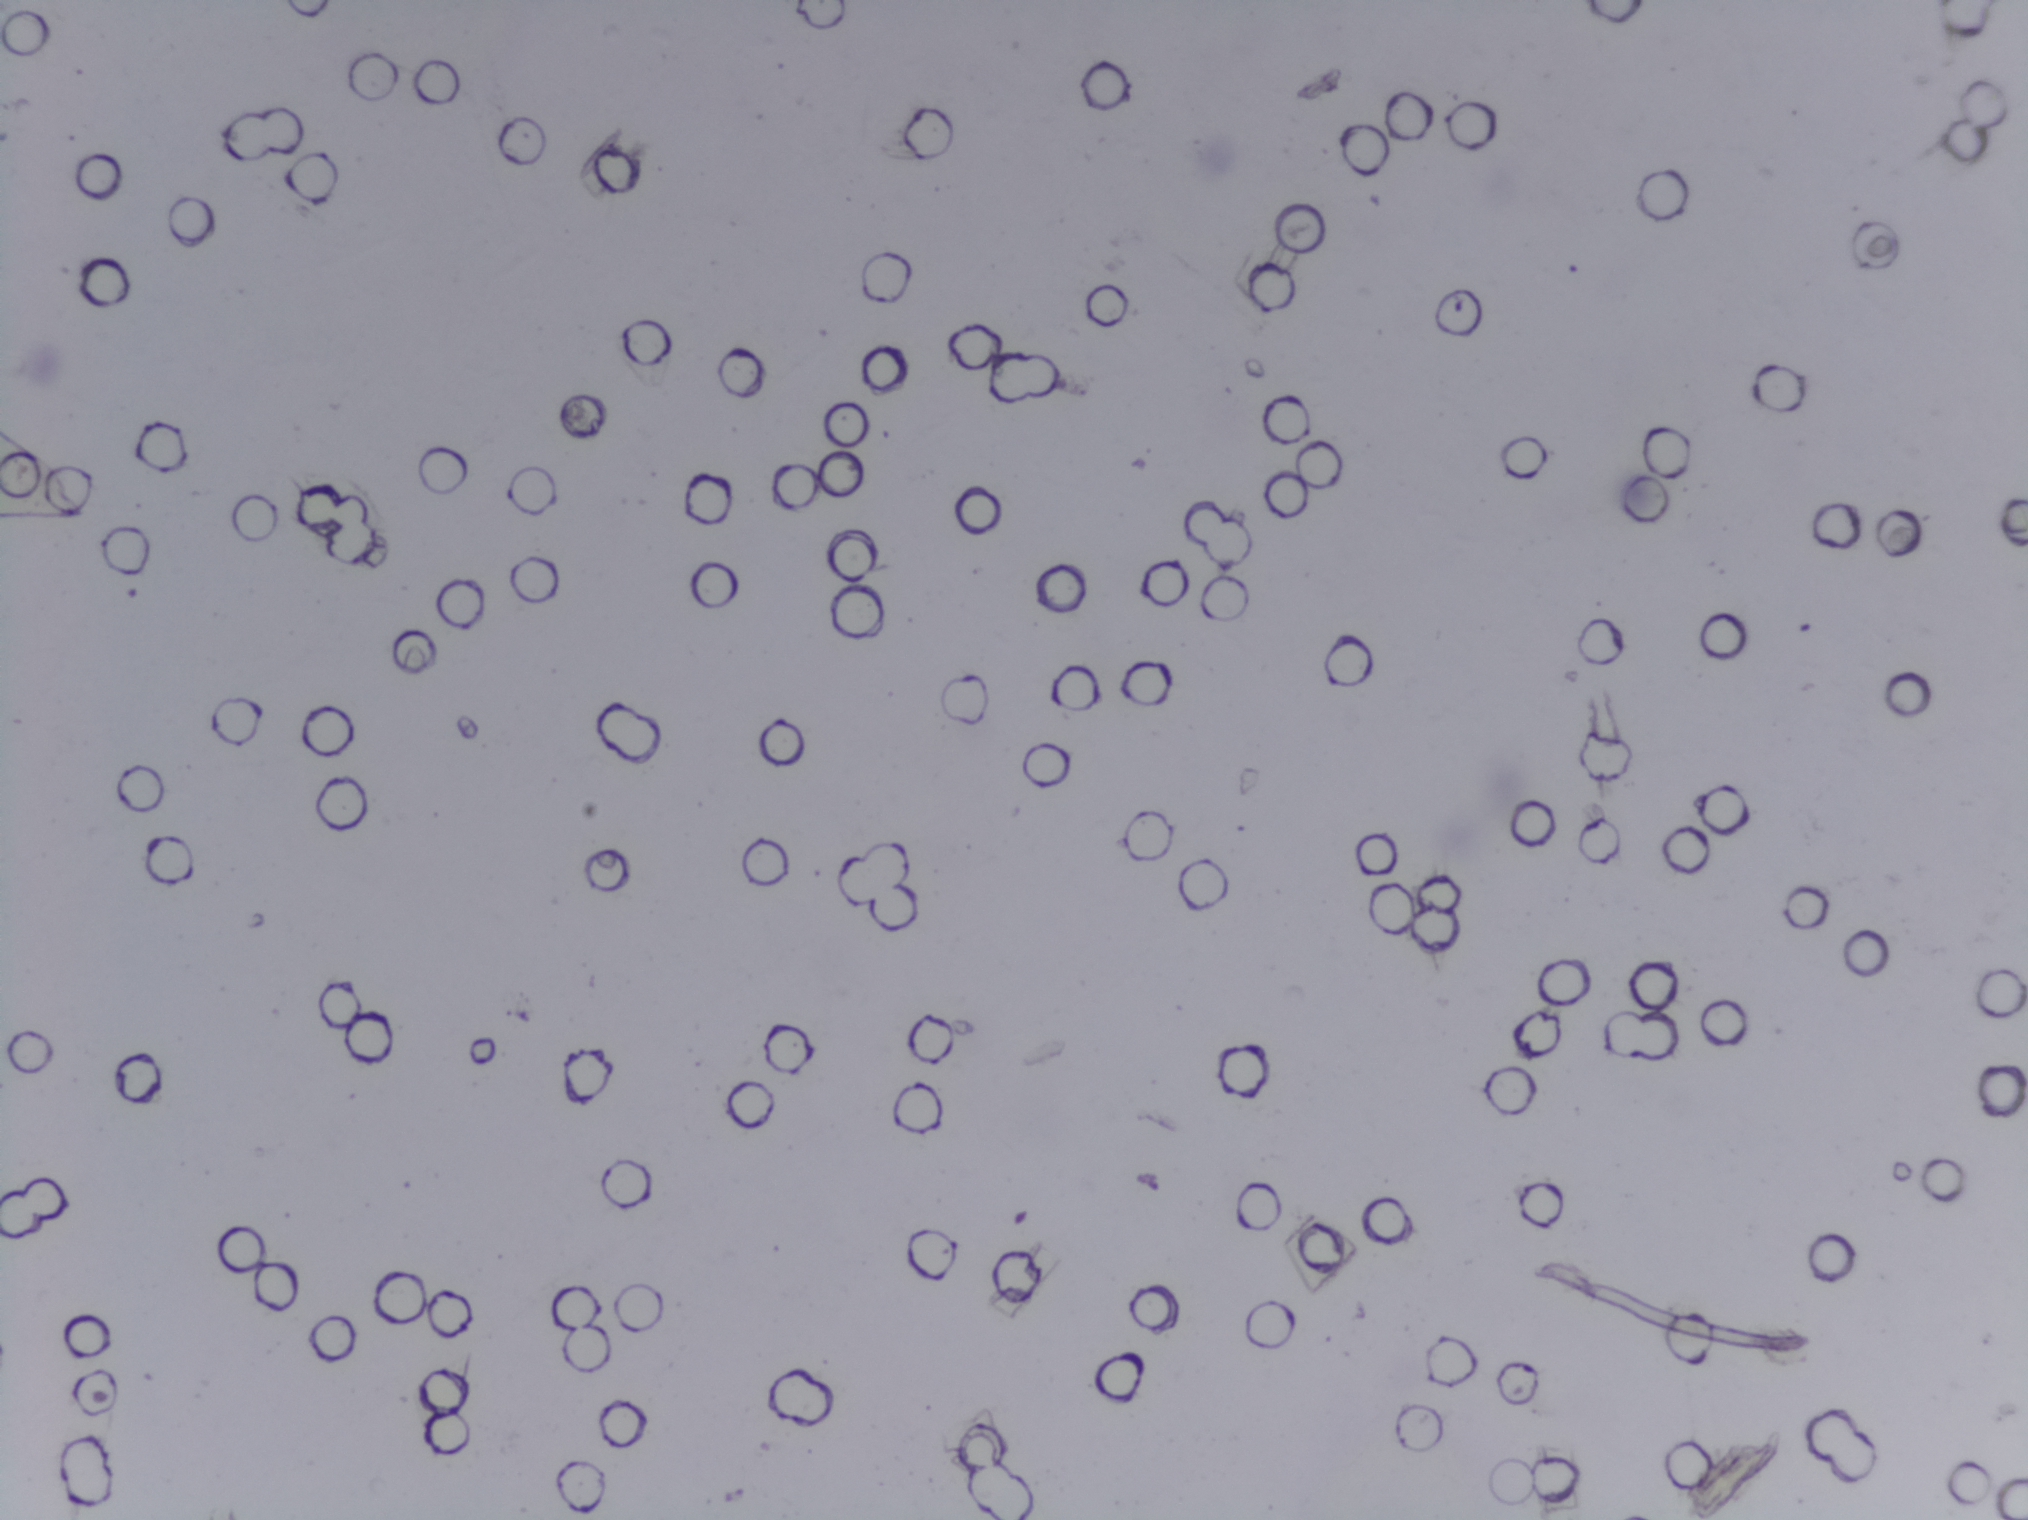
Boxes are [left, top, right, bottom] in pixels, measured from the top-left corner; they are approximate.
Schistosoma eggs: none outlined.
Microscope photograph (4× objective) of a membrane that a urine sample was filtered through. Field of view: about 1.5 mm wide and 1.1 mm high.